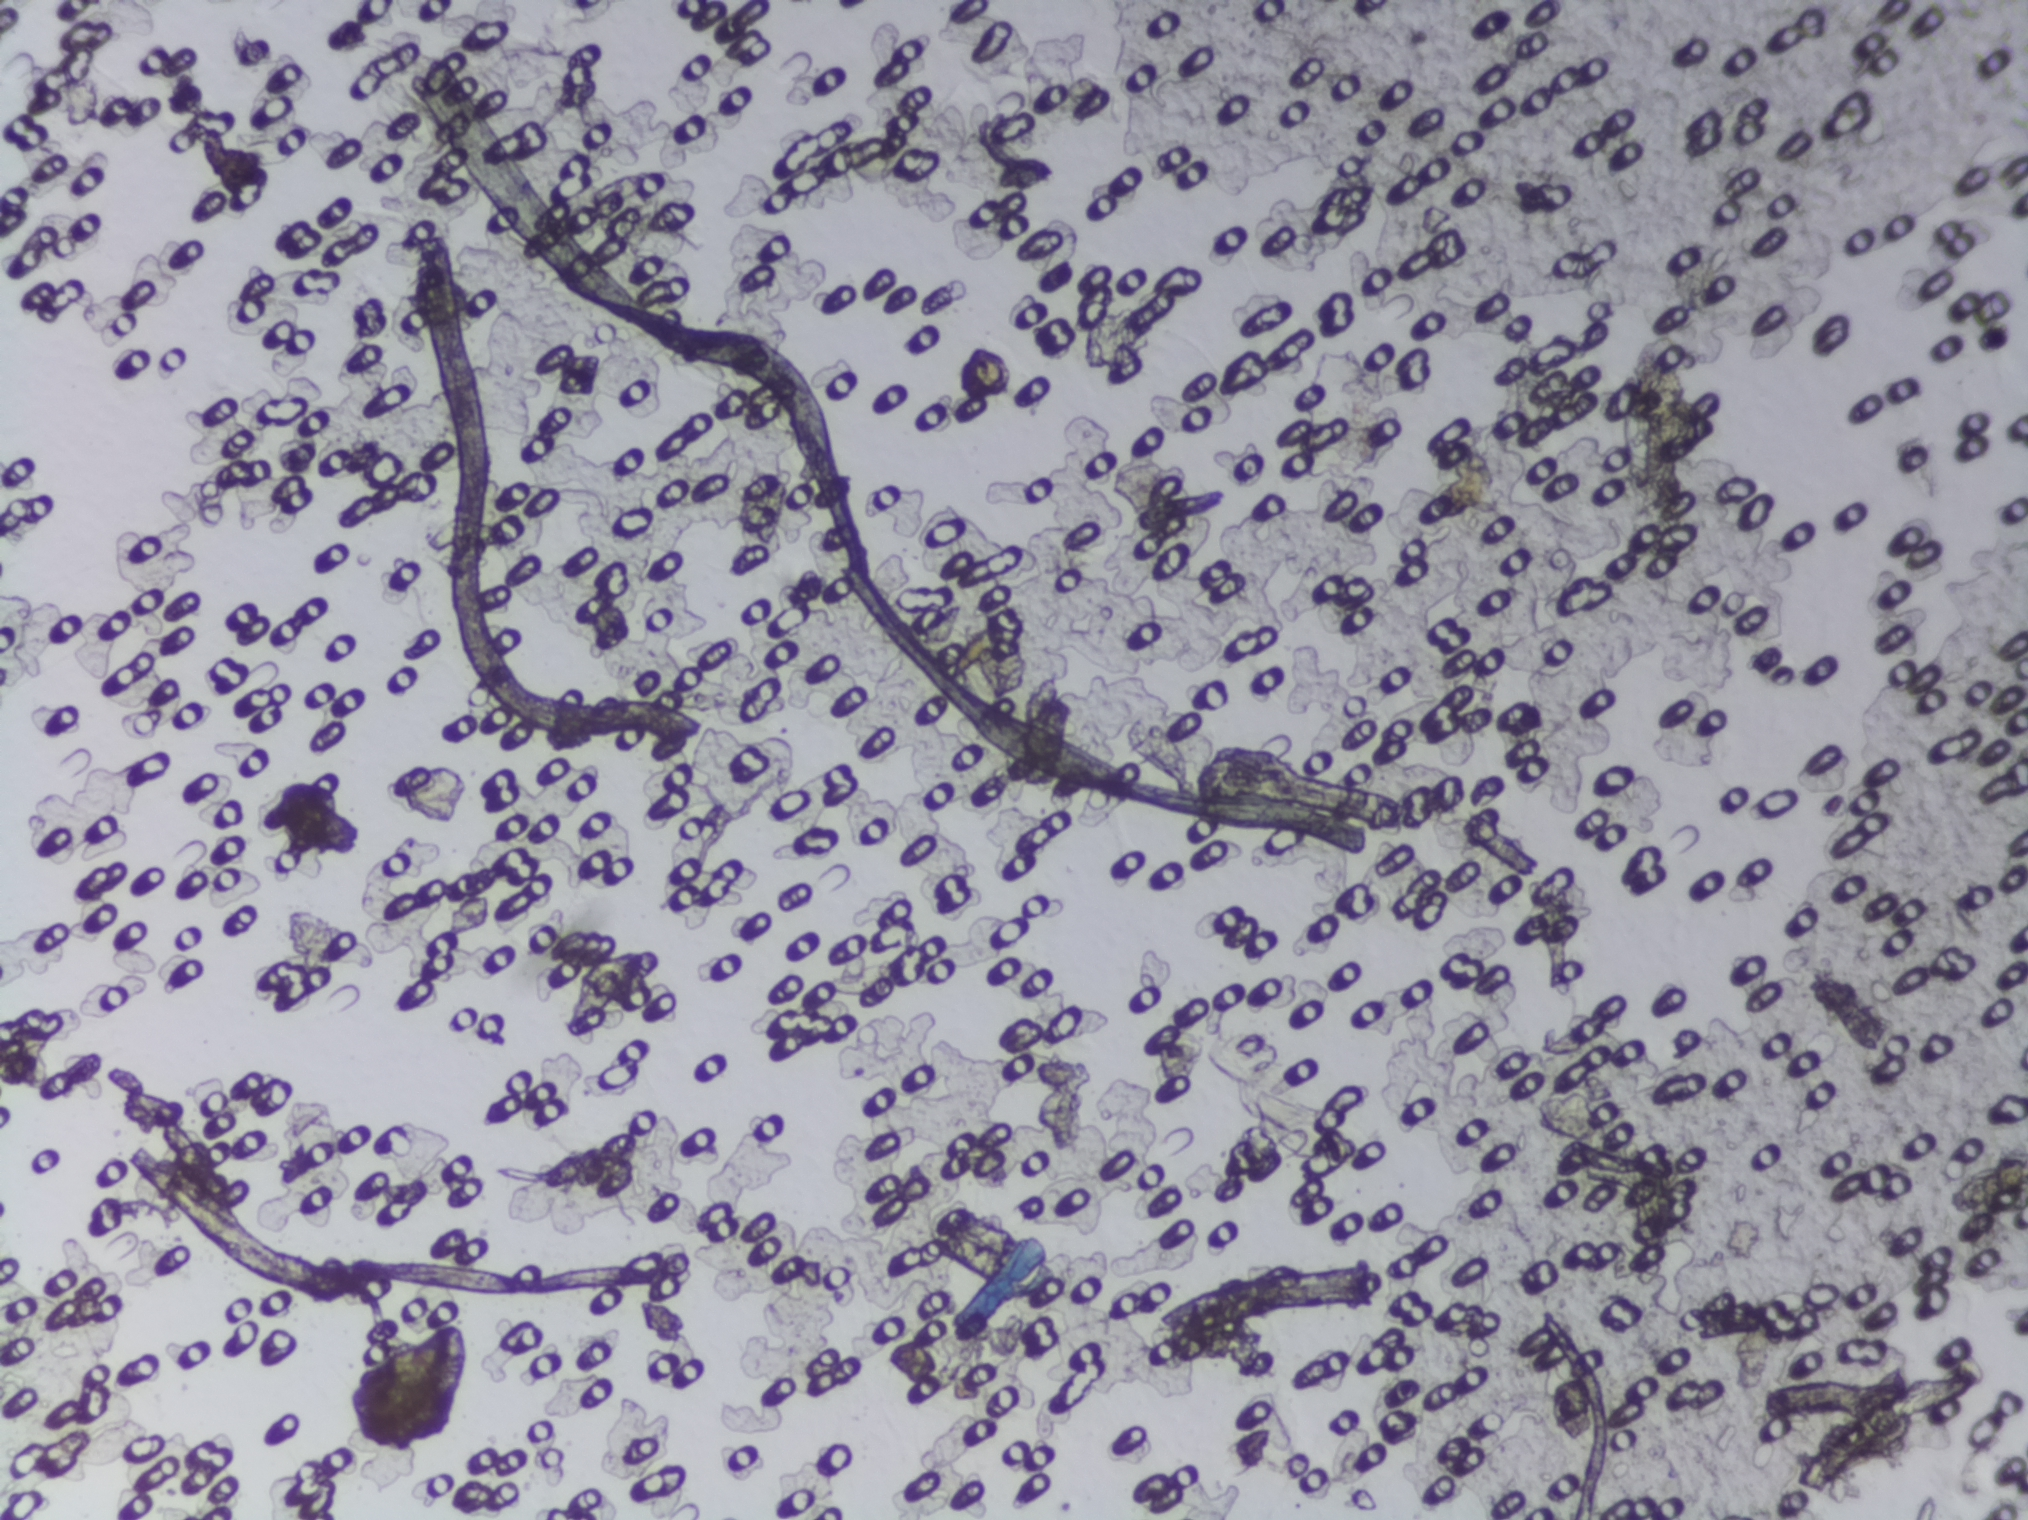
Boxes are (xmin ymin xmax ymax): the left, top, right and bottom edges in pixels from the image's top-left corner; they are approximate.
The expert annotation outlines no Schistosoma egg in this image.
Microscope photograph (4× objective) of a membrane that a urine sample was filtered through. The image covers about 1.5 × 1.1 mm of the membrane.